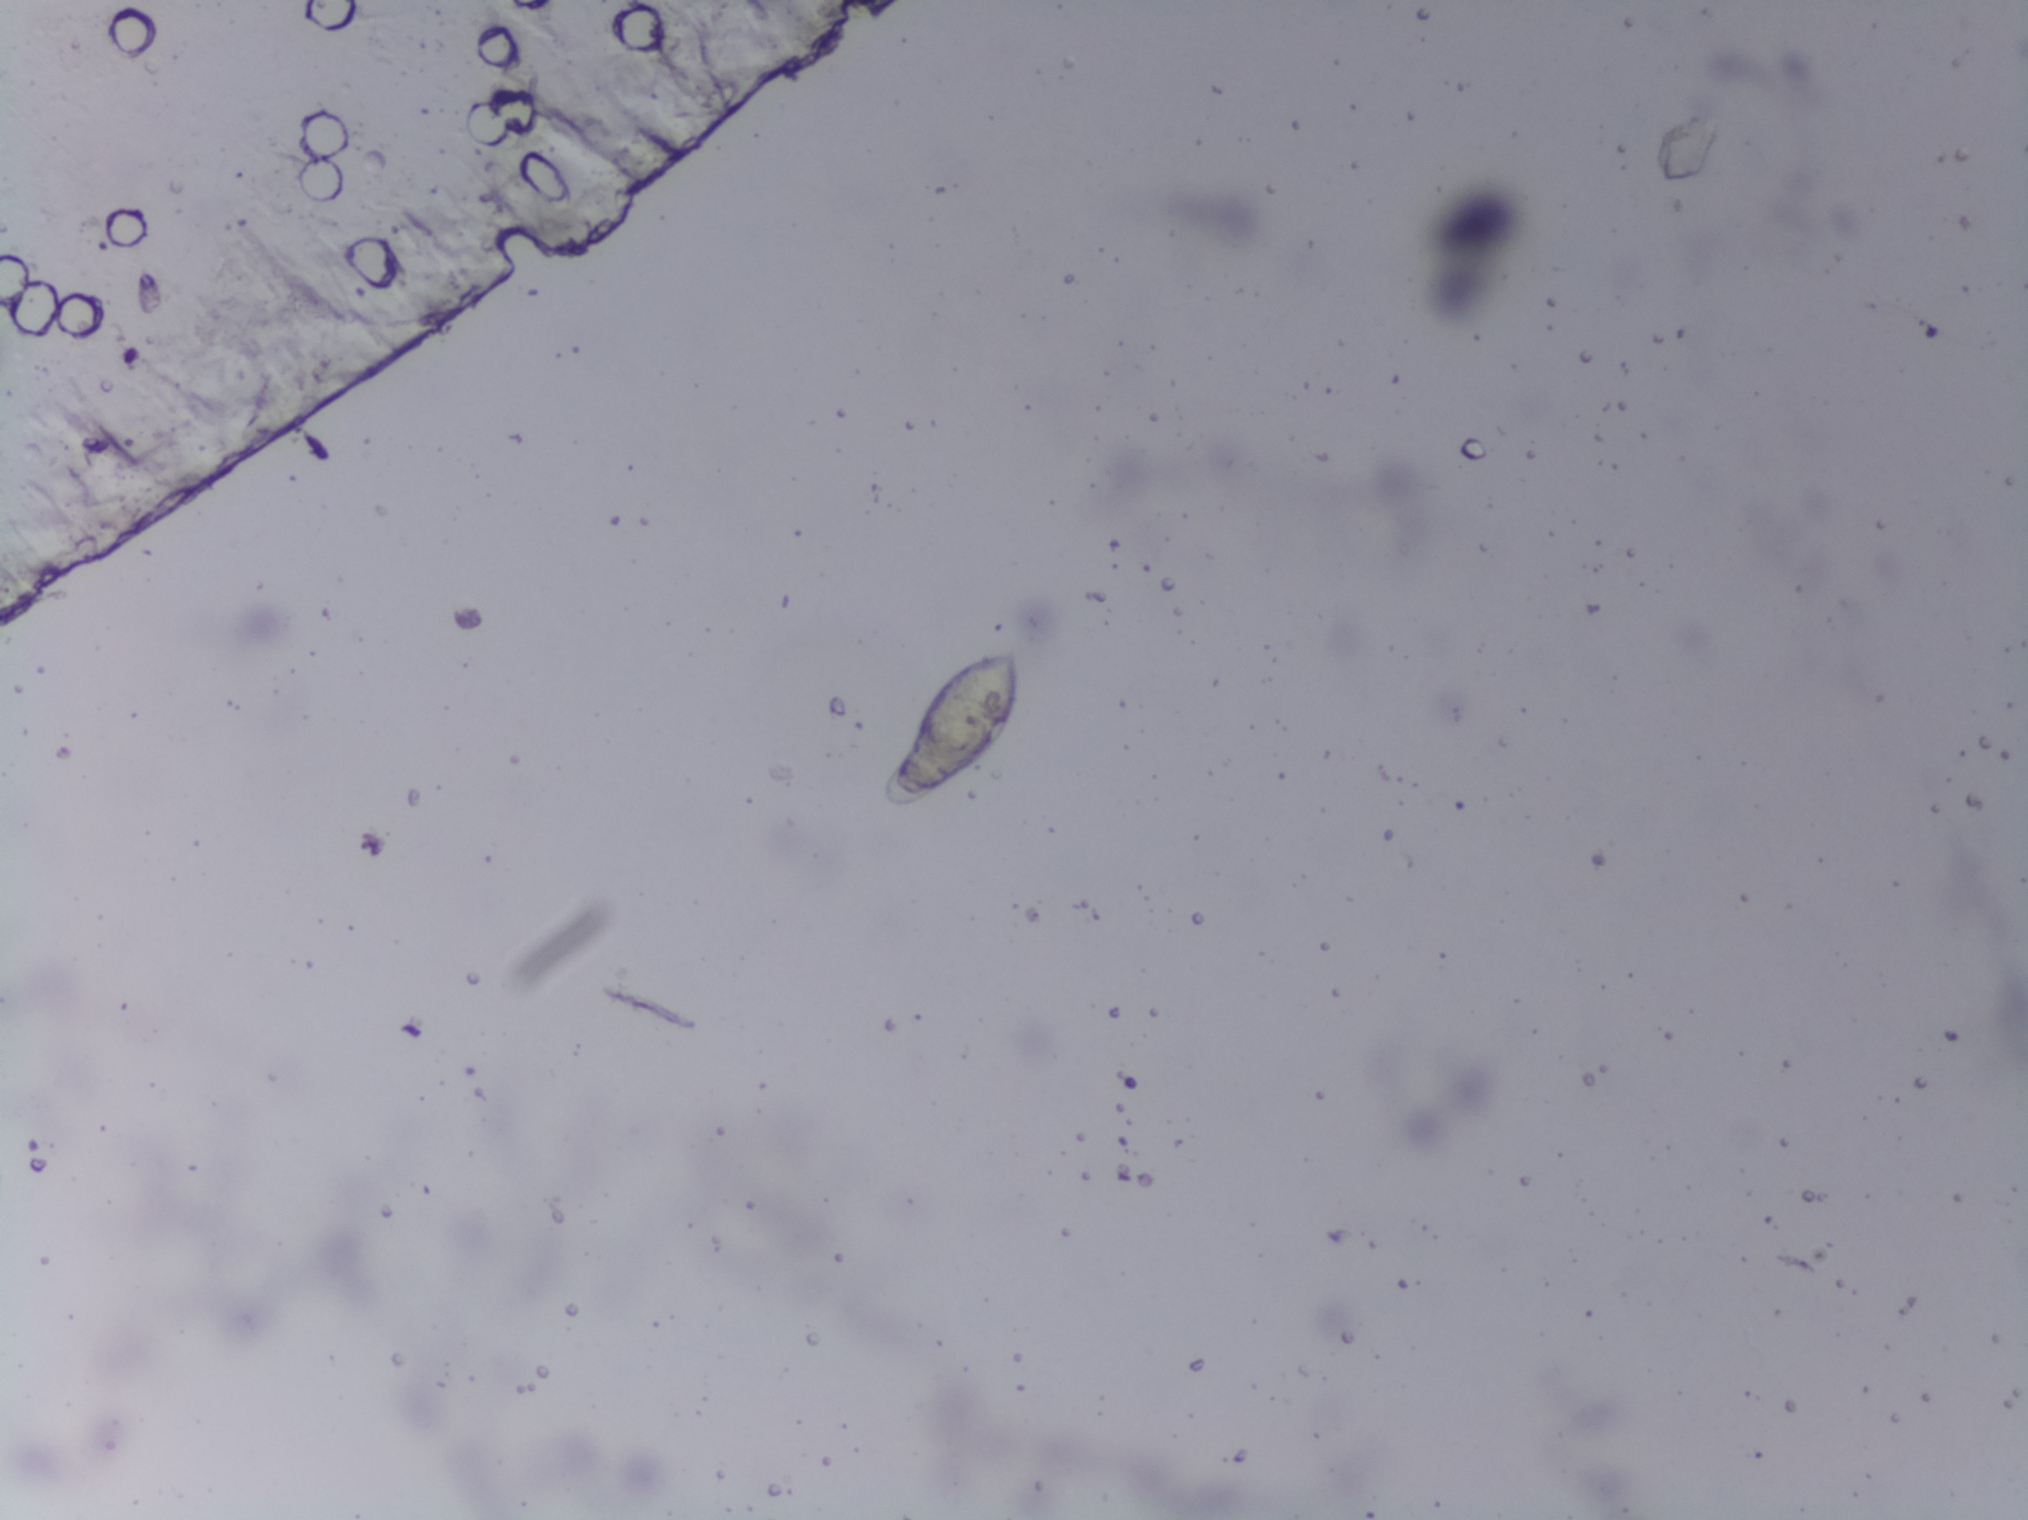
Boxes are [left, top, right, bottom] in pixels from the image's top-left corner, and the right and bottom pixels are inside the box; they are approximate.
{"schistosoma_egg_areas_xyxy_px": [[883, 648, 1020, 806]]}
Marked pixels, not the box around them: about 0.4% of the image. Eggs that touch can end up inside the same outlined area. A marked egg may occasionally be S. mansoni rather than S. haematobium.
Urine filtration membrane under a 4× objective, photographed by an automated digital microscope.